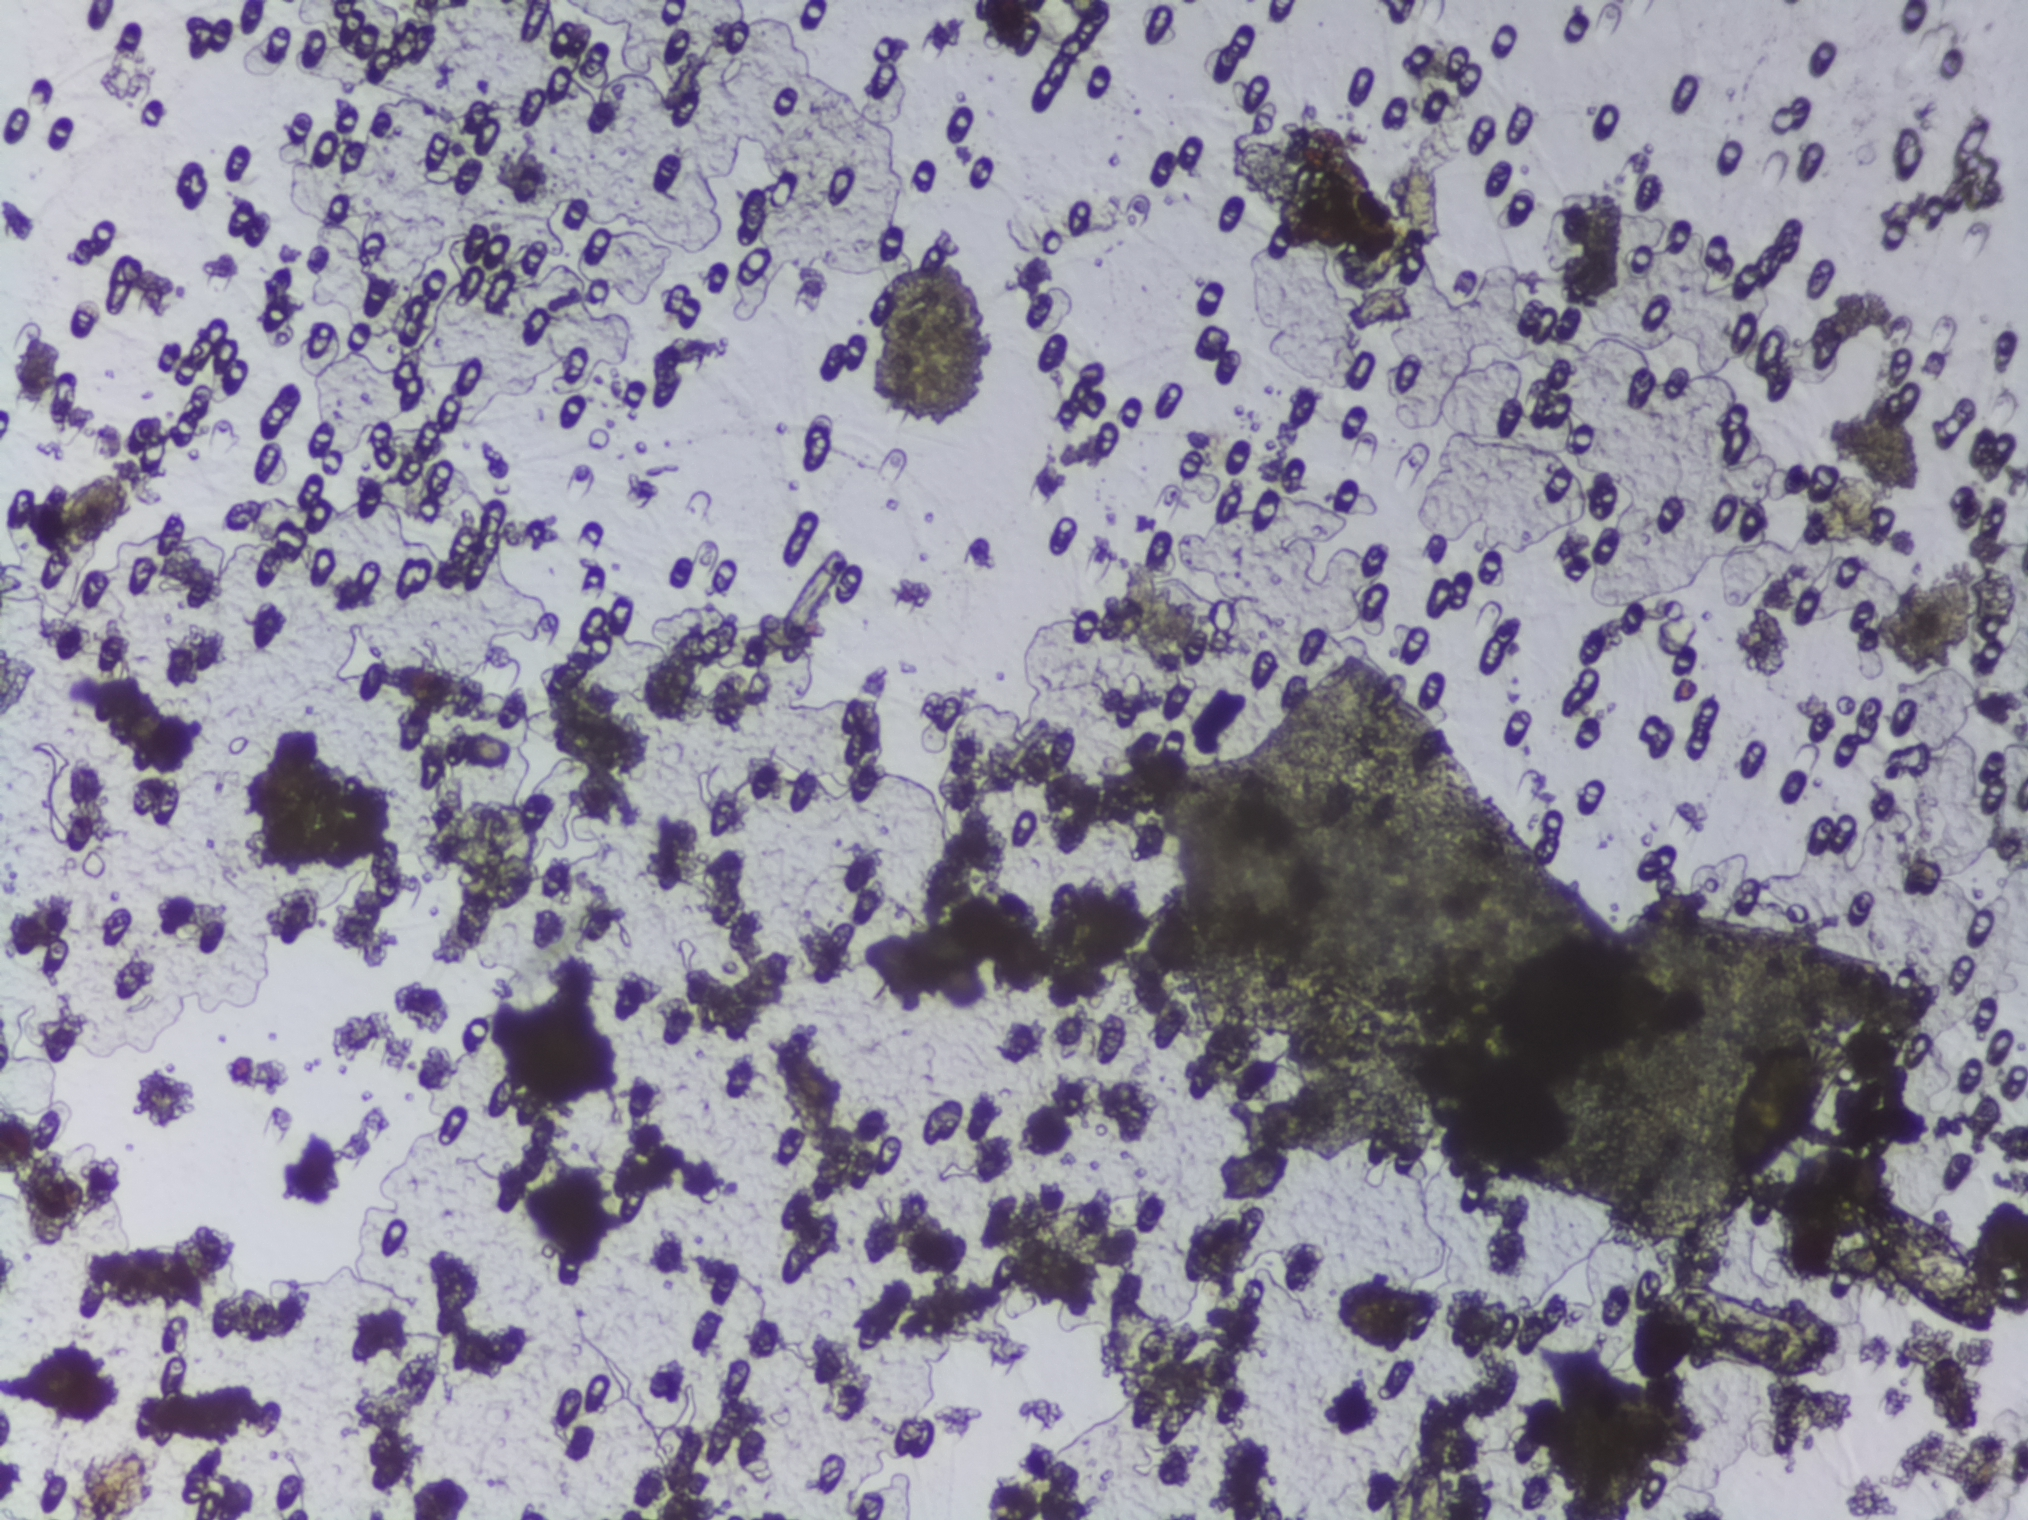
Urine filter membrane photographed through a 4× microscope objective.
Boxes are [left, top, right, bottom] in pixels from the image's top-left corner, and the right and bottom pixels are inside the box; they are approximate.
{"schistosoma_egg_areas_xyxy_px": [[1389, 1454, 1441, 1519], [1646, 1286, 1827, 1379], [1729, 1036, 1820, 1180], [1847, 1185, 2002, 1333]]} Area 1 reaches the bottom edge of the frame.
Marked pixels, not the boxes around them: about 1.1% of the image. A single outlined area may contain several eggs. A marked egg may occasionally be S. mansoni rather than S. haematobium.